Urine filter membrane photographed through a 4× microscope objective.
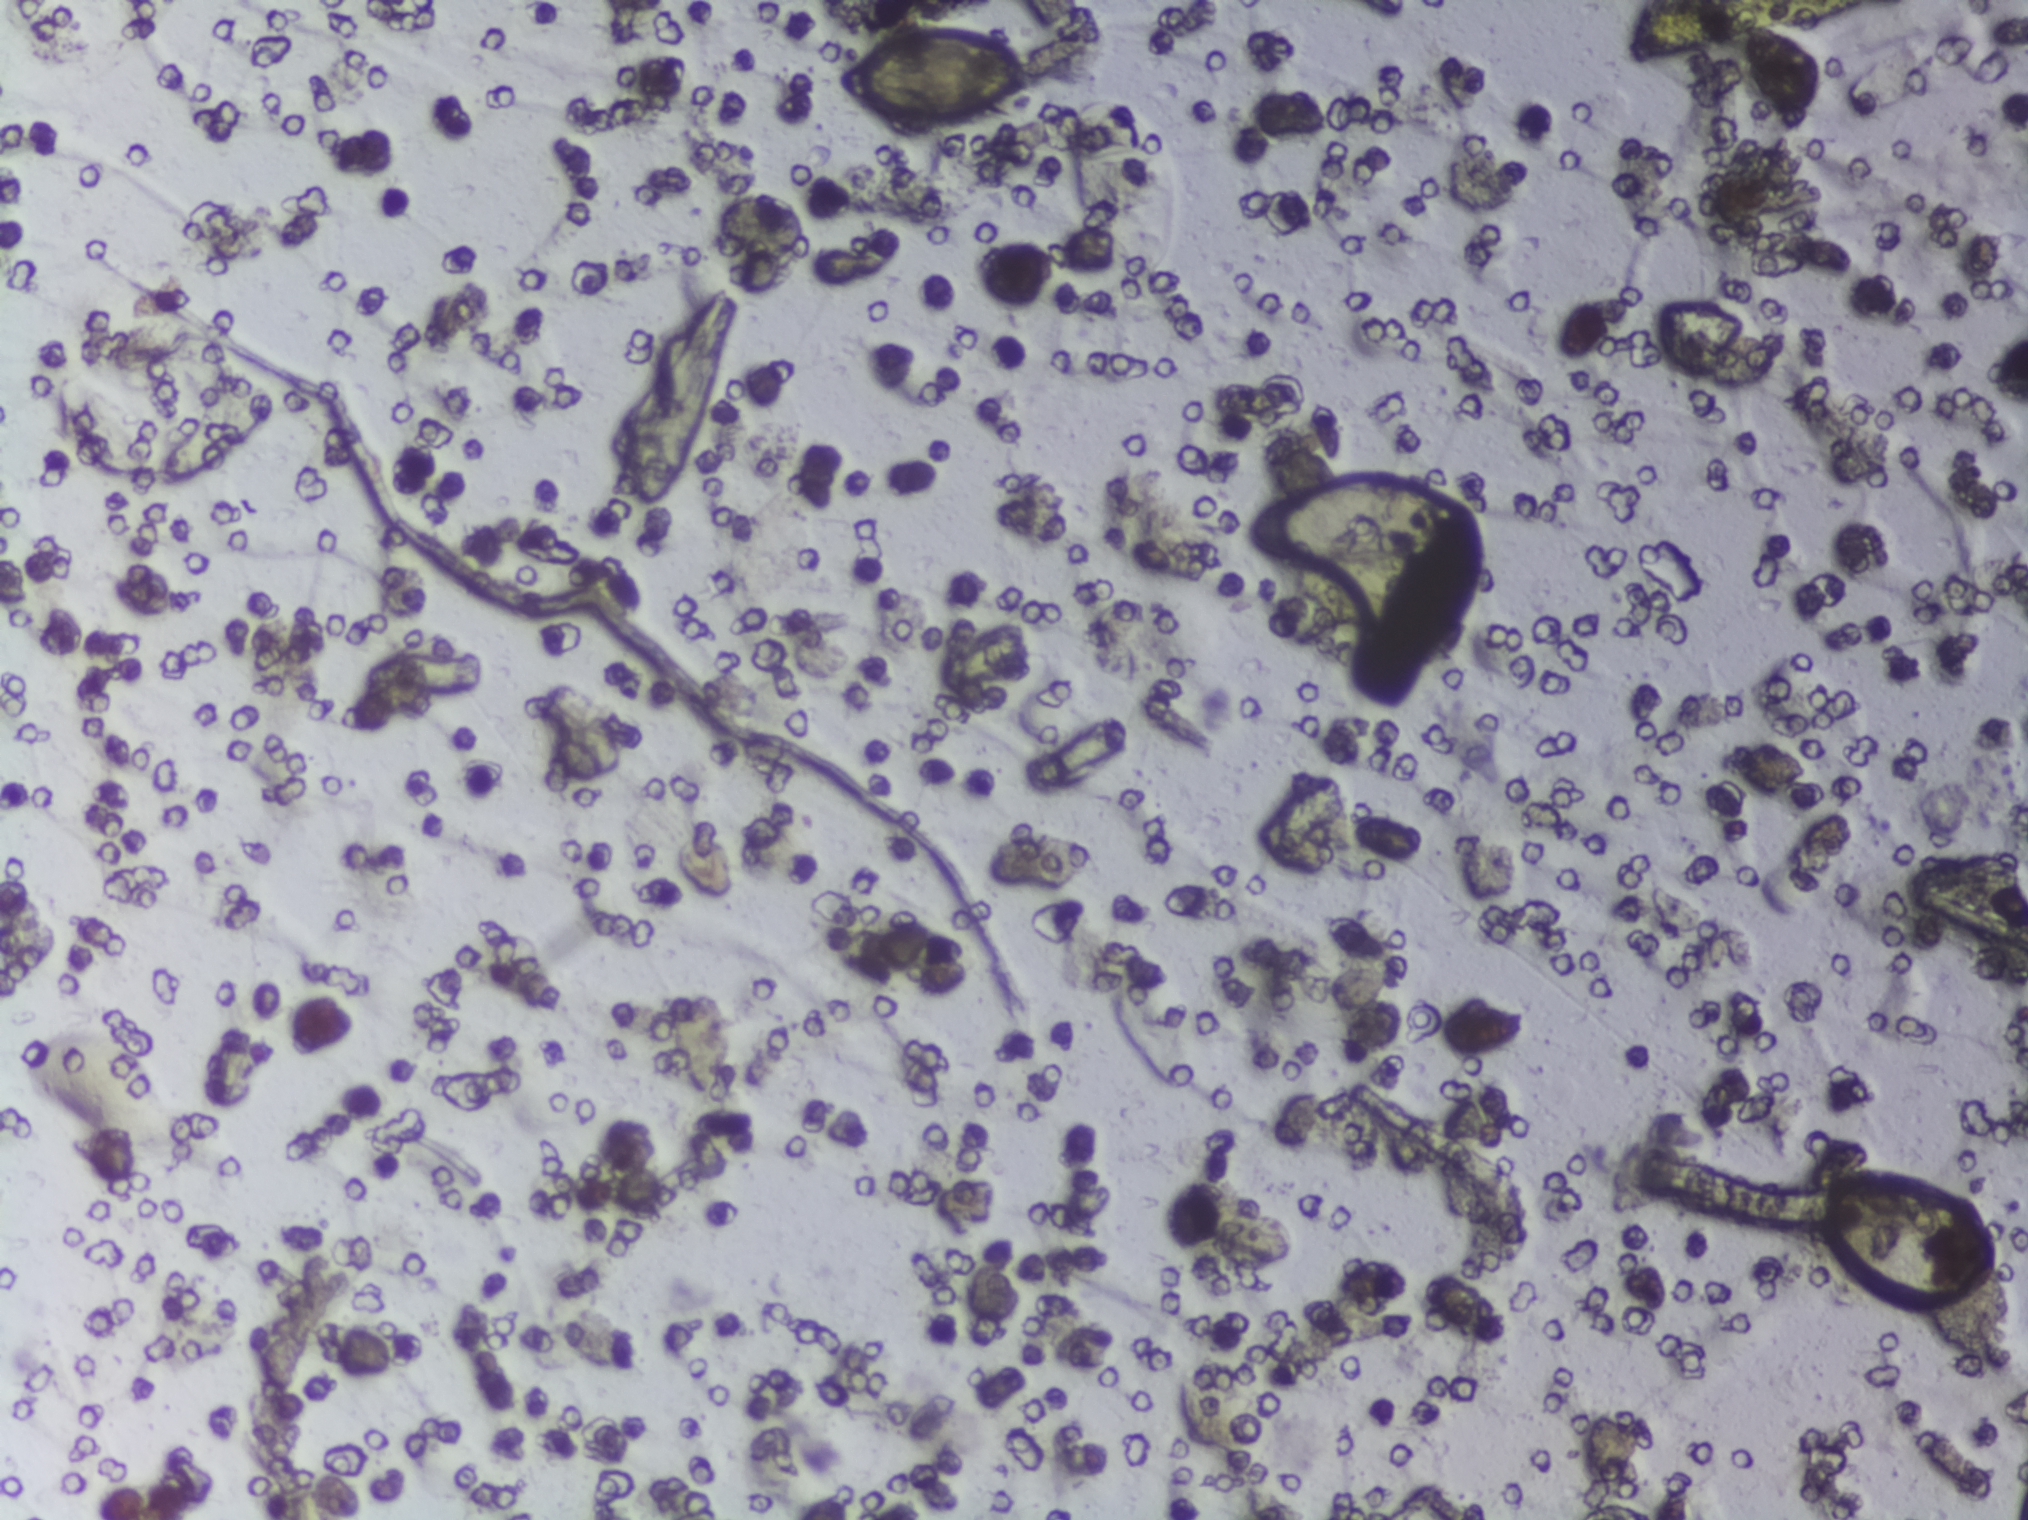
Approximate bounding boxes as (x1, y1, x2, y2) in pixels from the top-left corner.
Areas outlined as Schistosoma eggs: (840, 31, 1027, 125); (1065, 96, 1177, 287); (1248, 475, 1467, 567); (1819, 1173, 1990, 1309). An outlined area can hold more than one egg.